Photomicrograph of a urine filtration membrane, 4× objective.
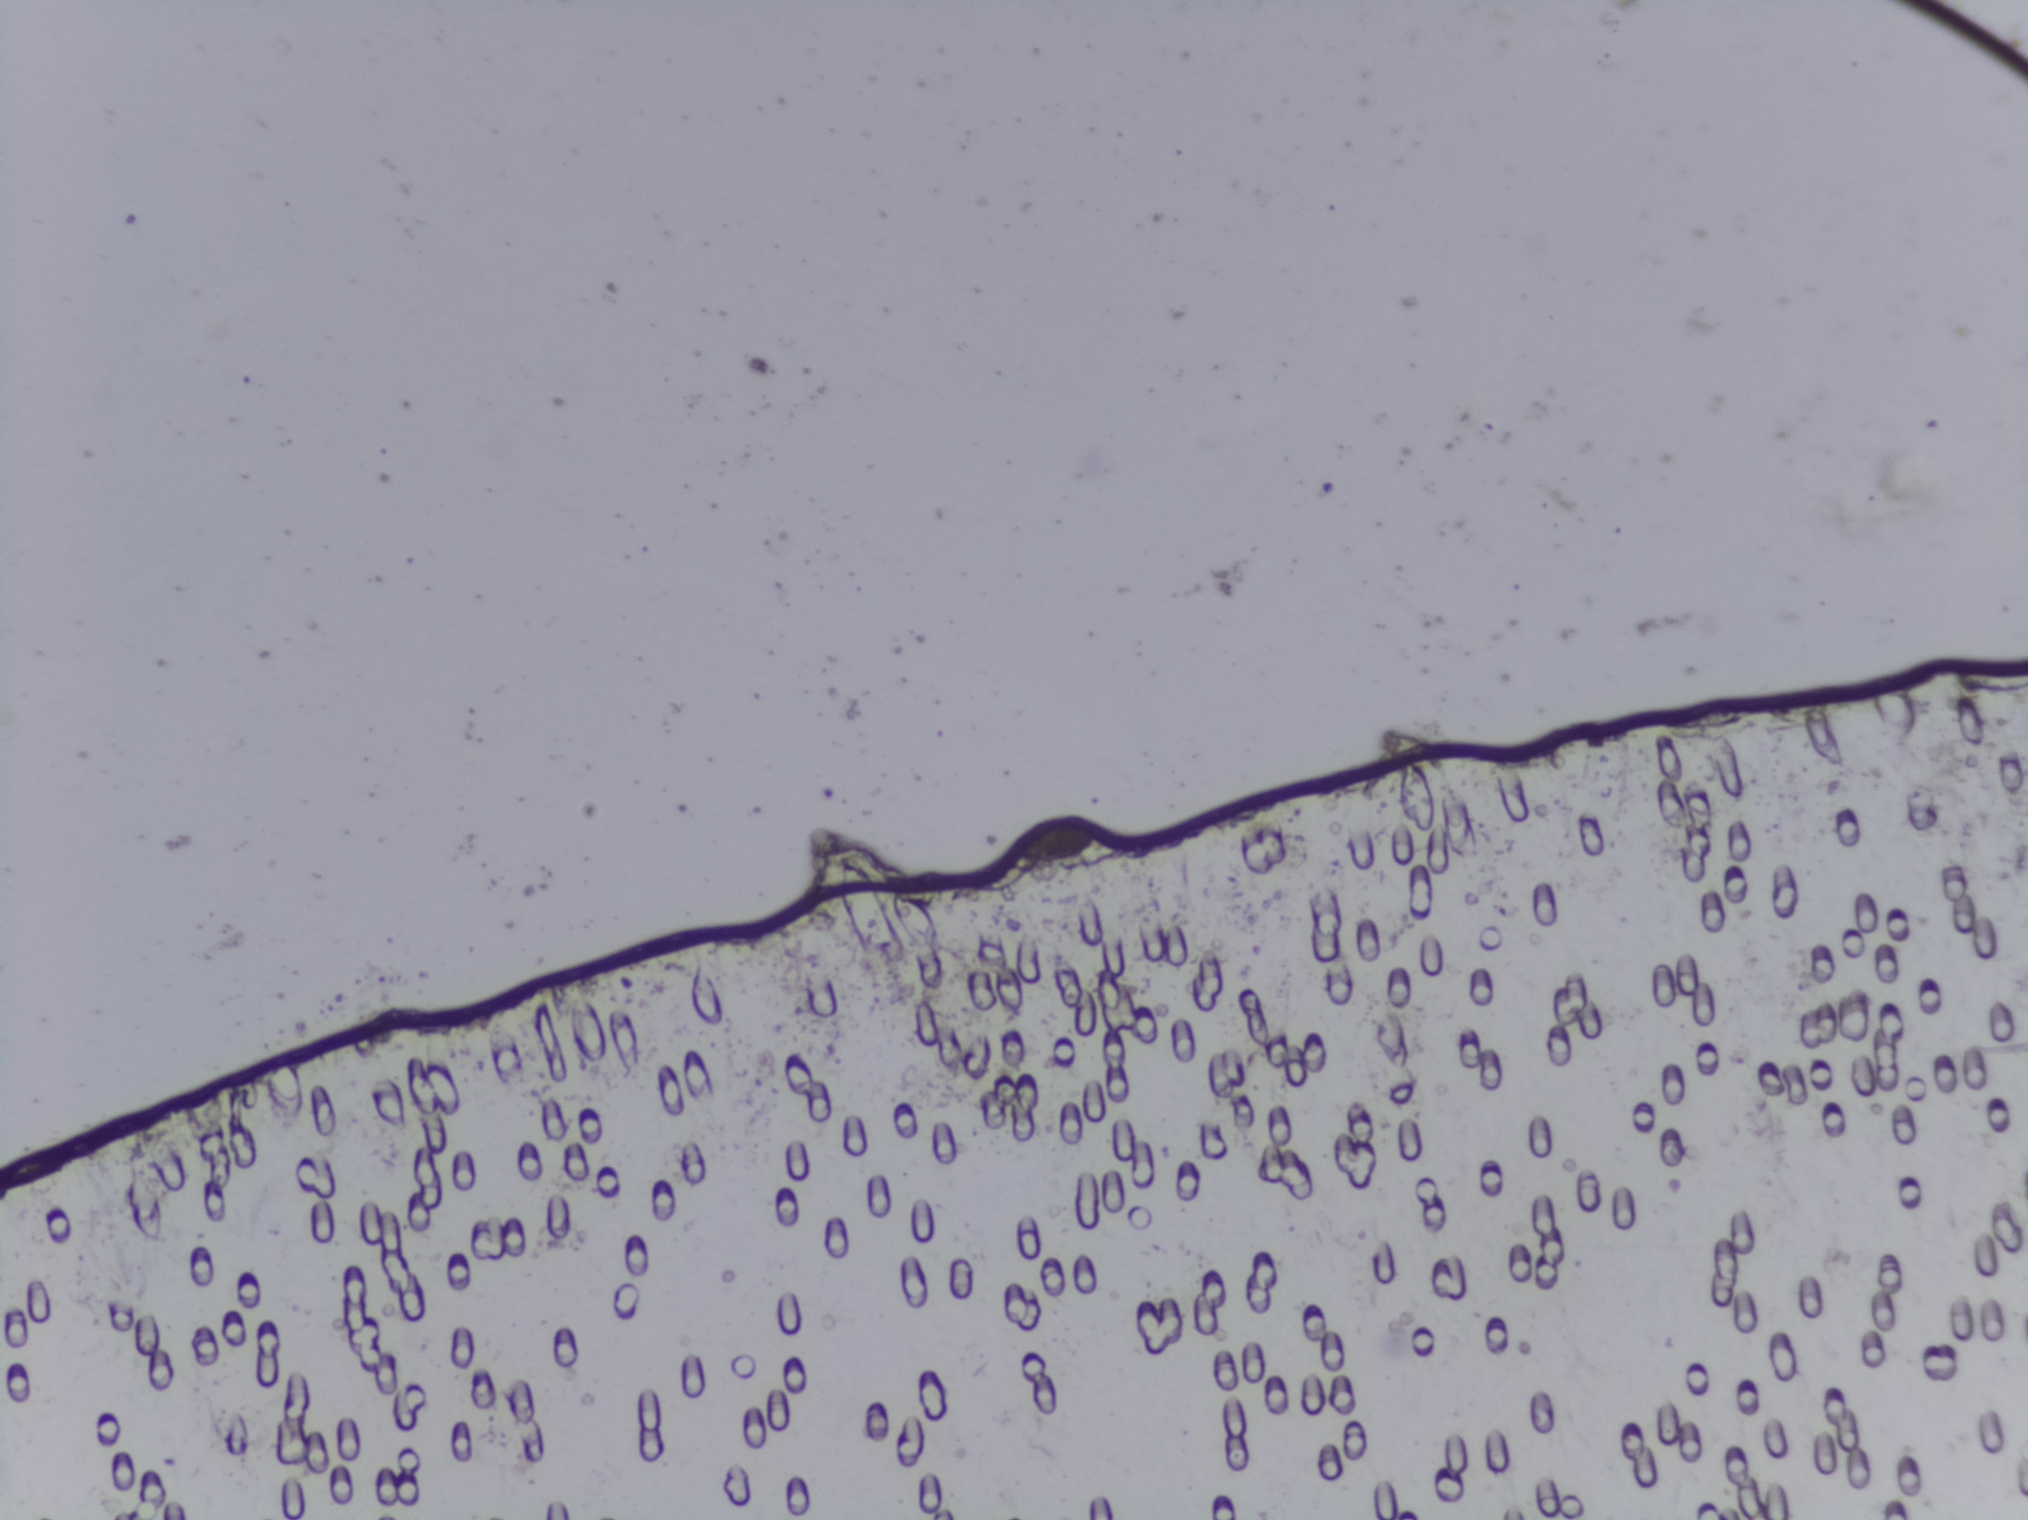
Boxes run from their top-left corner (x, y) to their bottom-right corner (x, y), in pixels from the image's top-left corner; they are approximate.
The expert annotation outlines no Schistosoma egg in this image.